Photomicrograph of a urine filtration membrane, 4× objective.
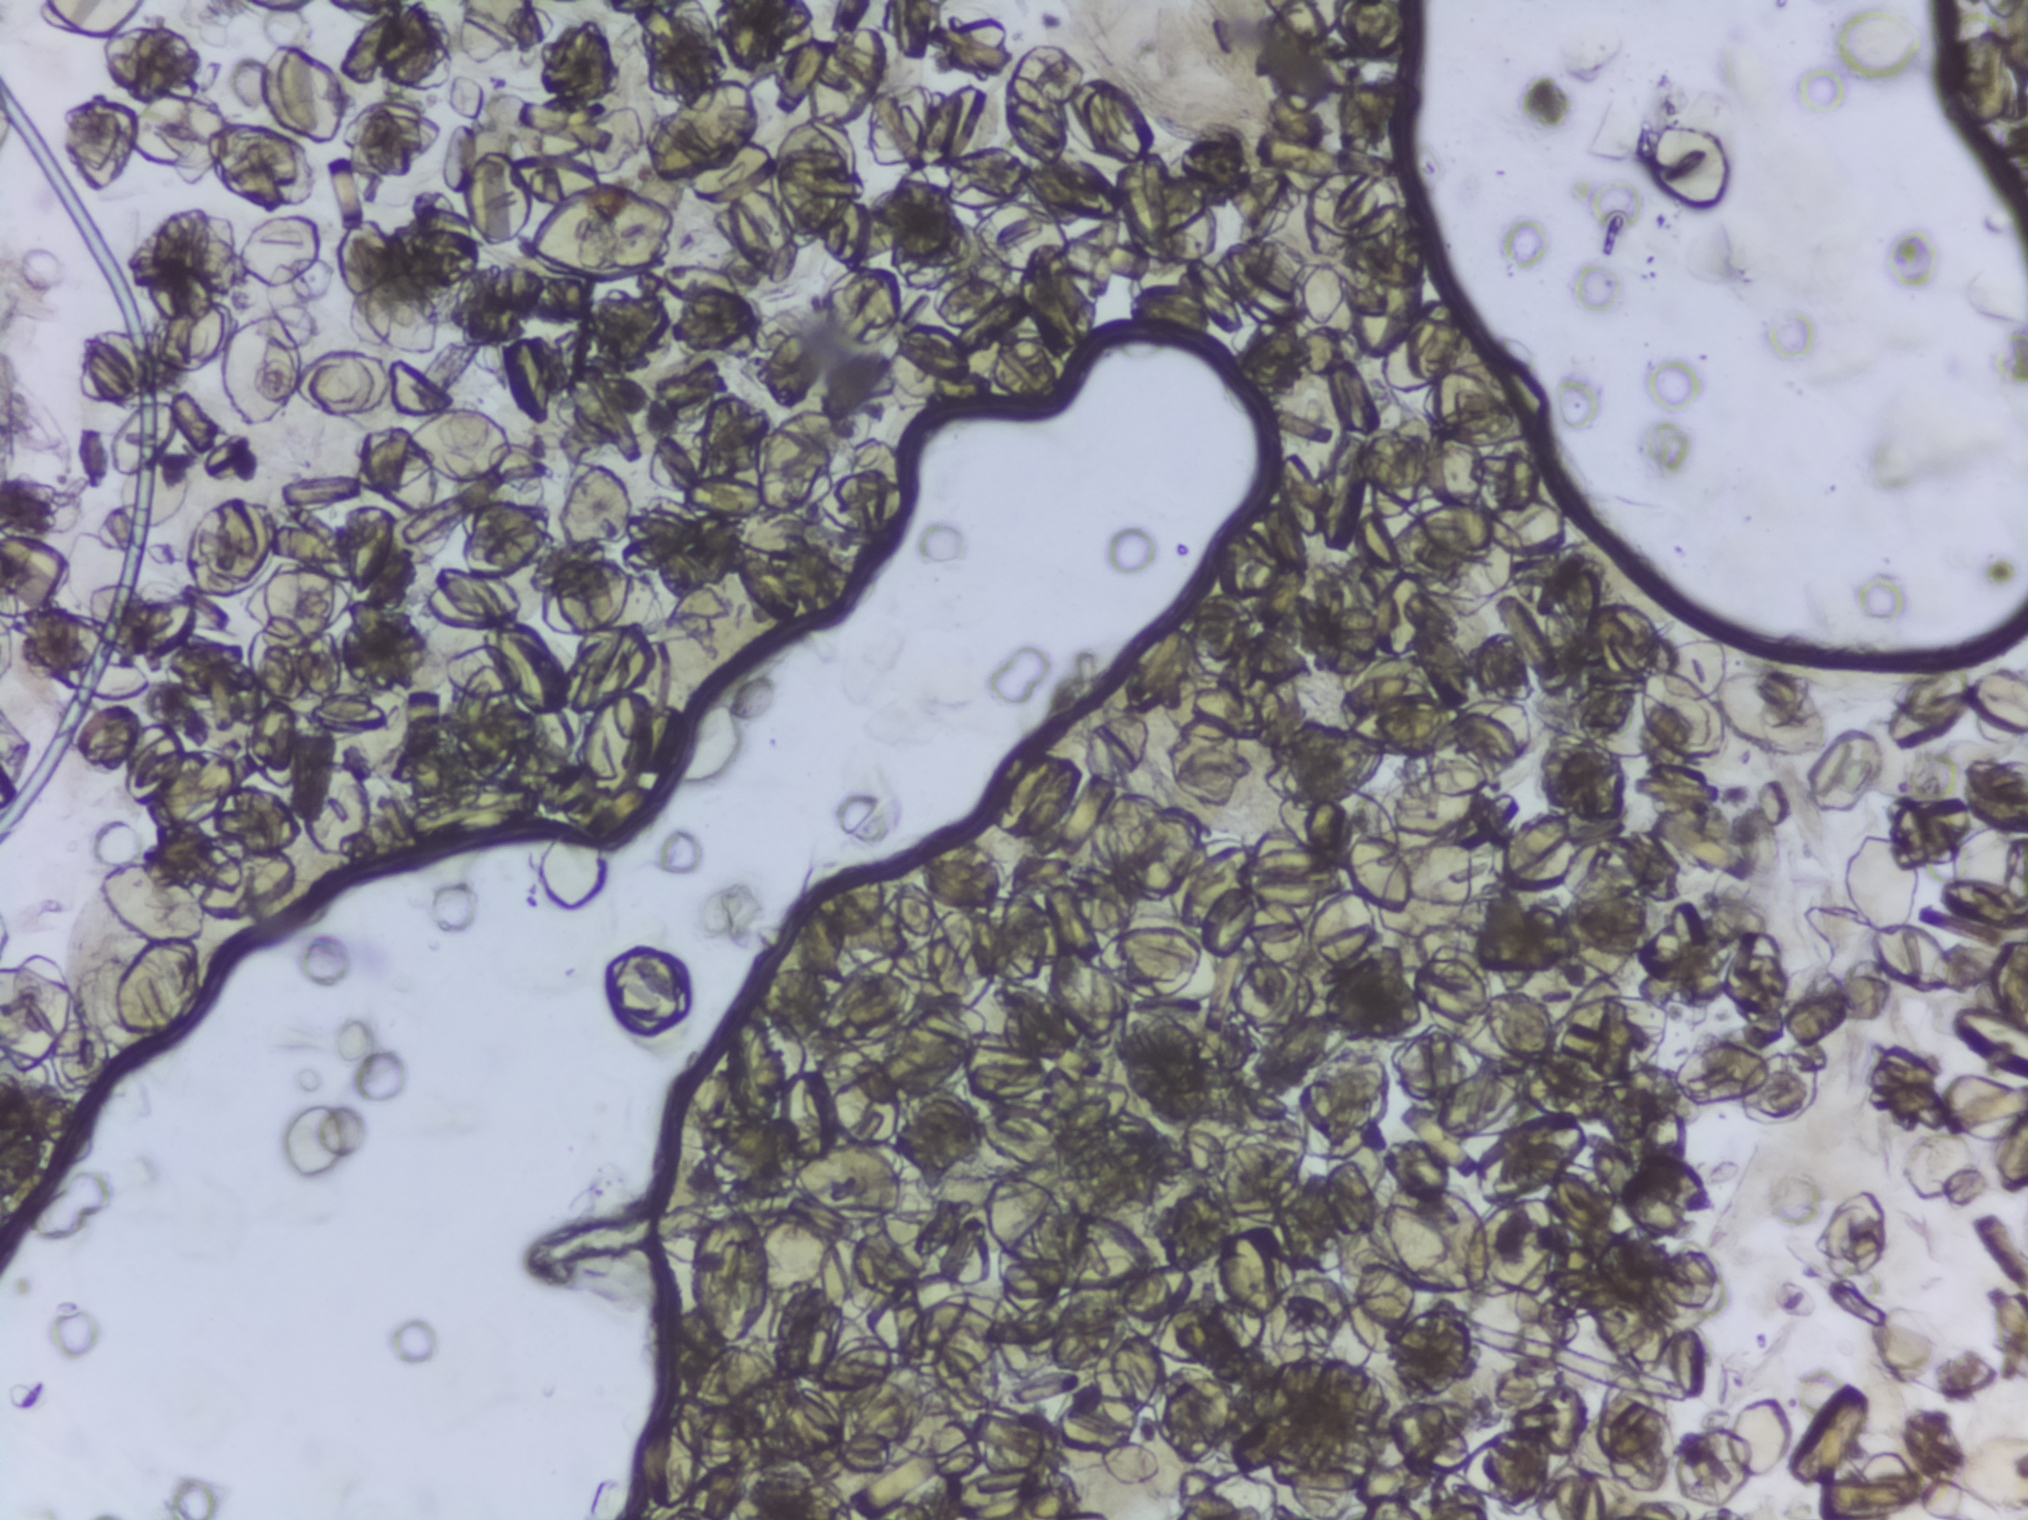
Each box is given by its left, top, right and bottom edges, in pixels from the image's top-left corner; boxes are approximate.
Schistosoma eggs: none outlined.